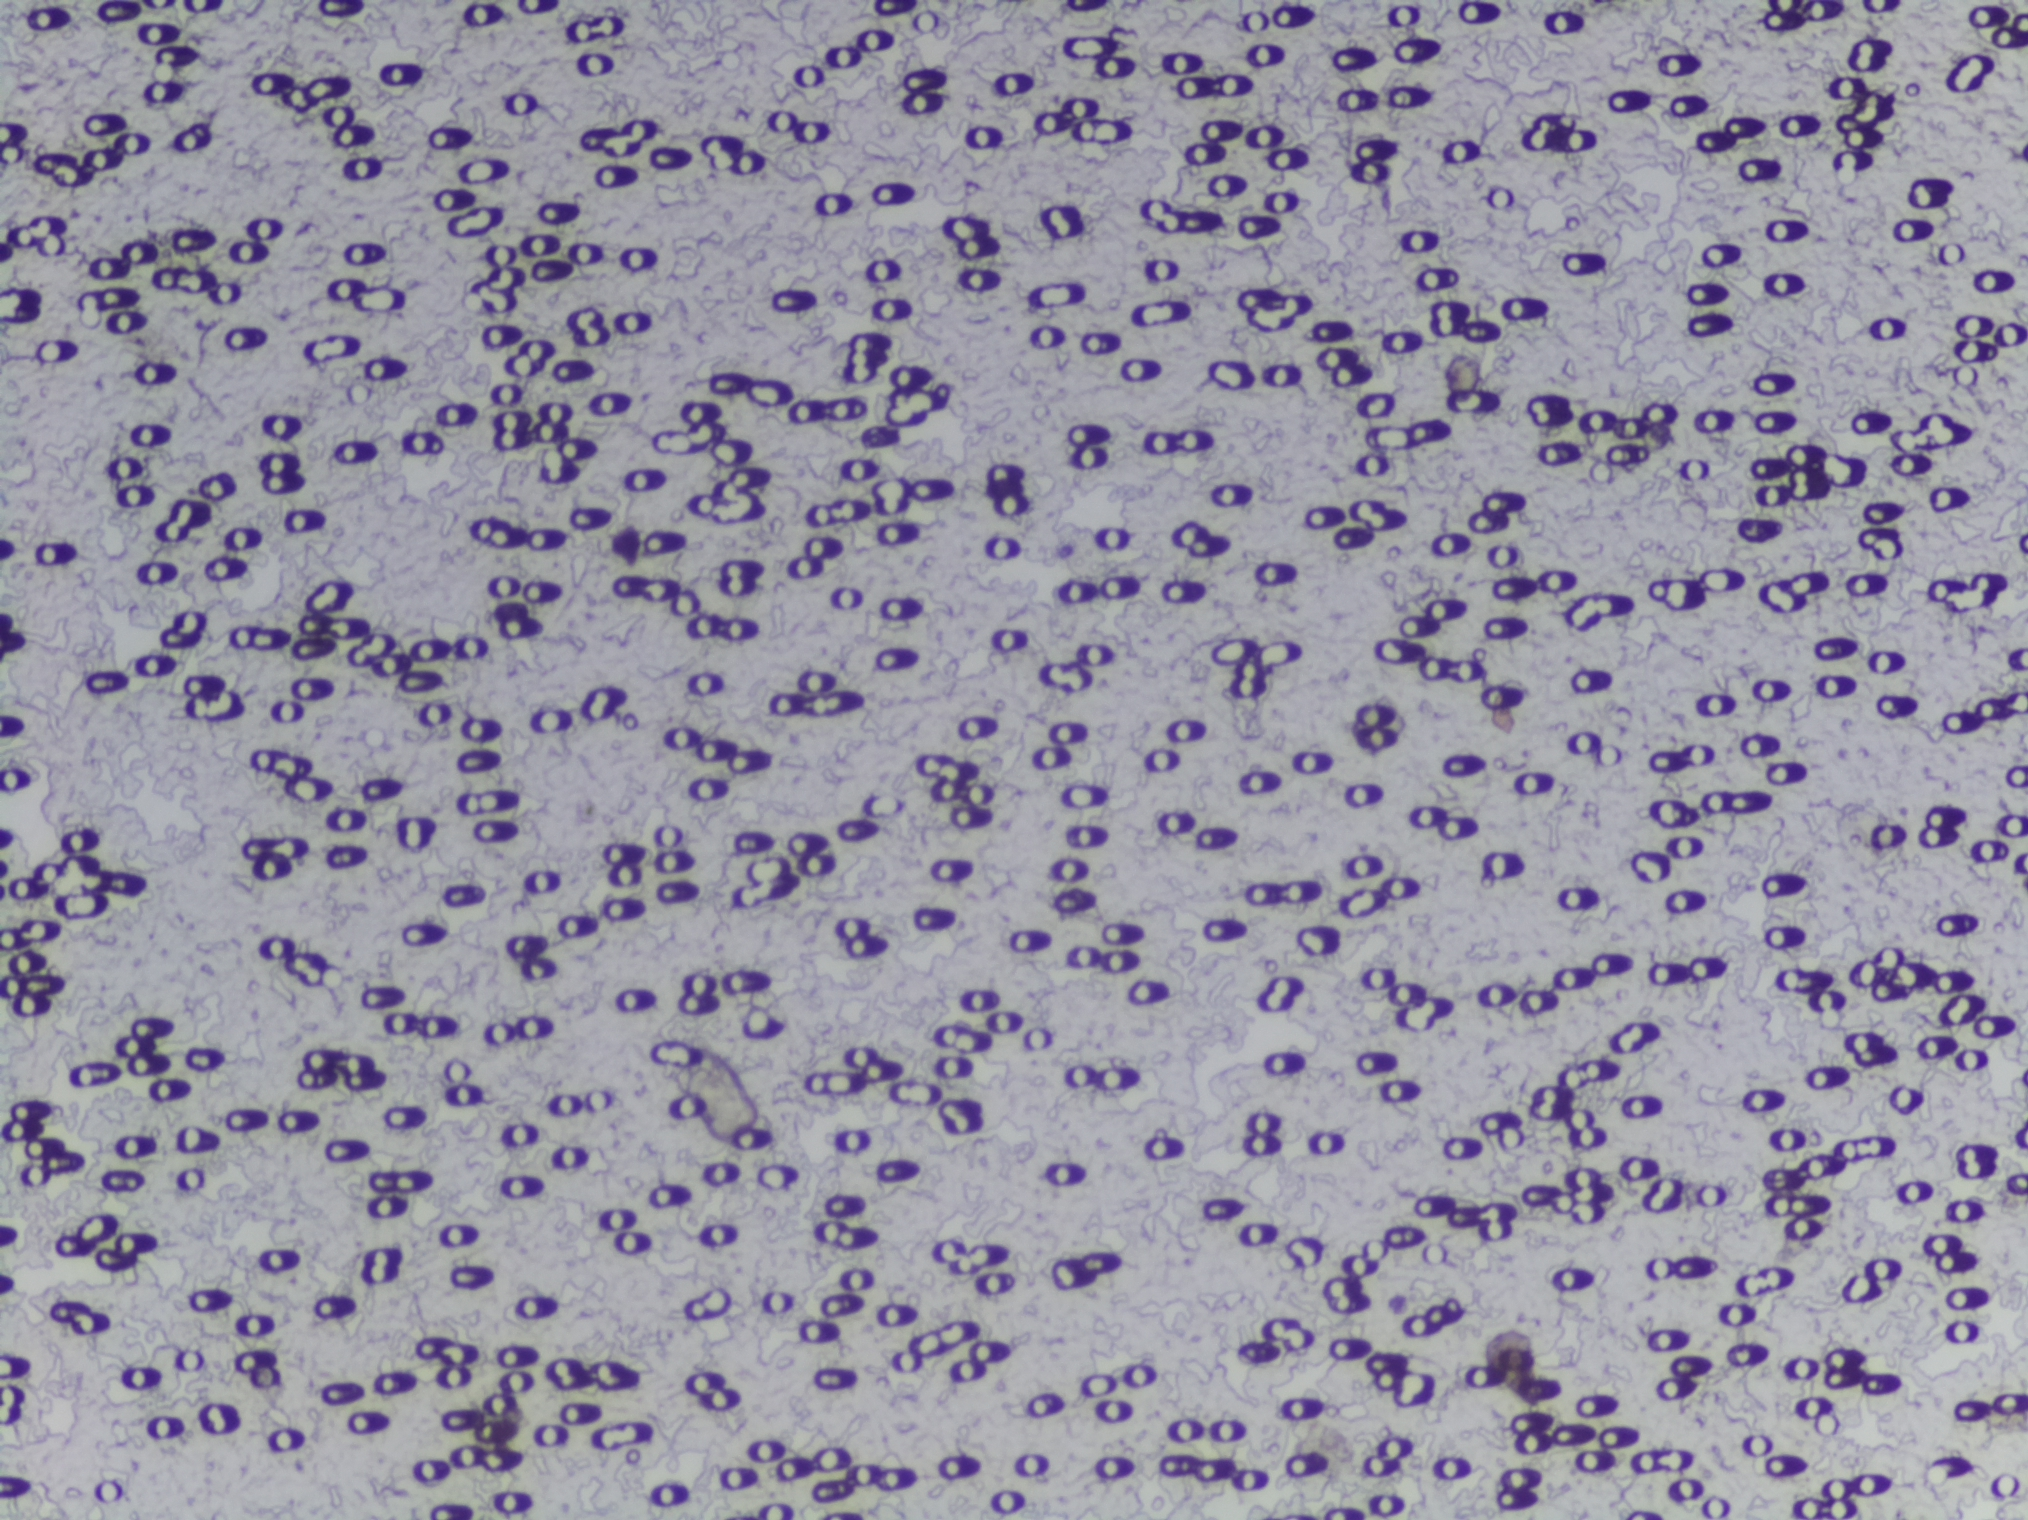
Urine filtration membrane under a 4× objective, photographed by an automated digital microscope.
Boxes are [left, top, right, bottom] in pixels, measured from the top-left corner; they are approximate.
No Schistosoma egg is outlined in this image's expert annotation.